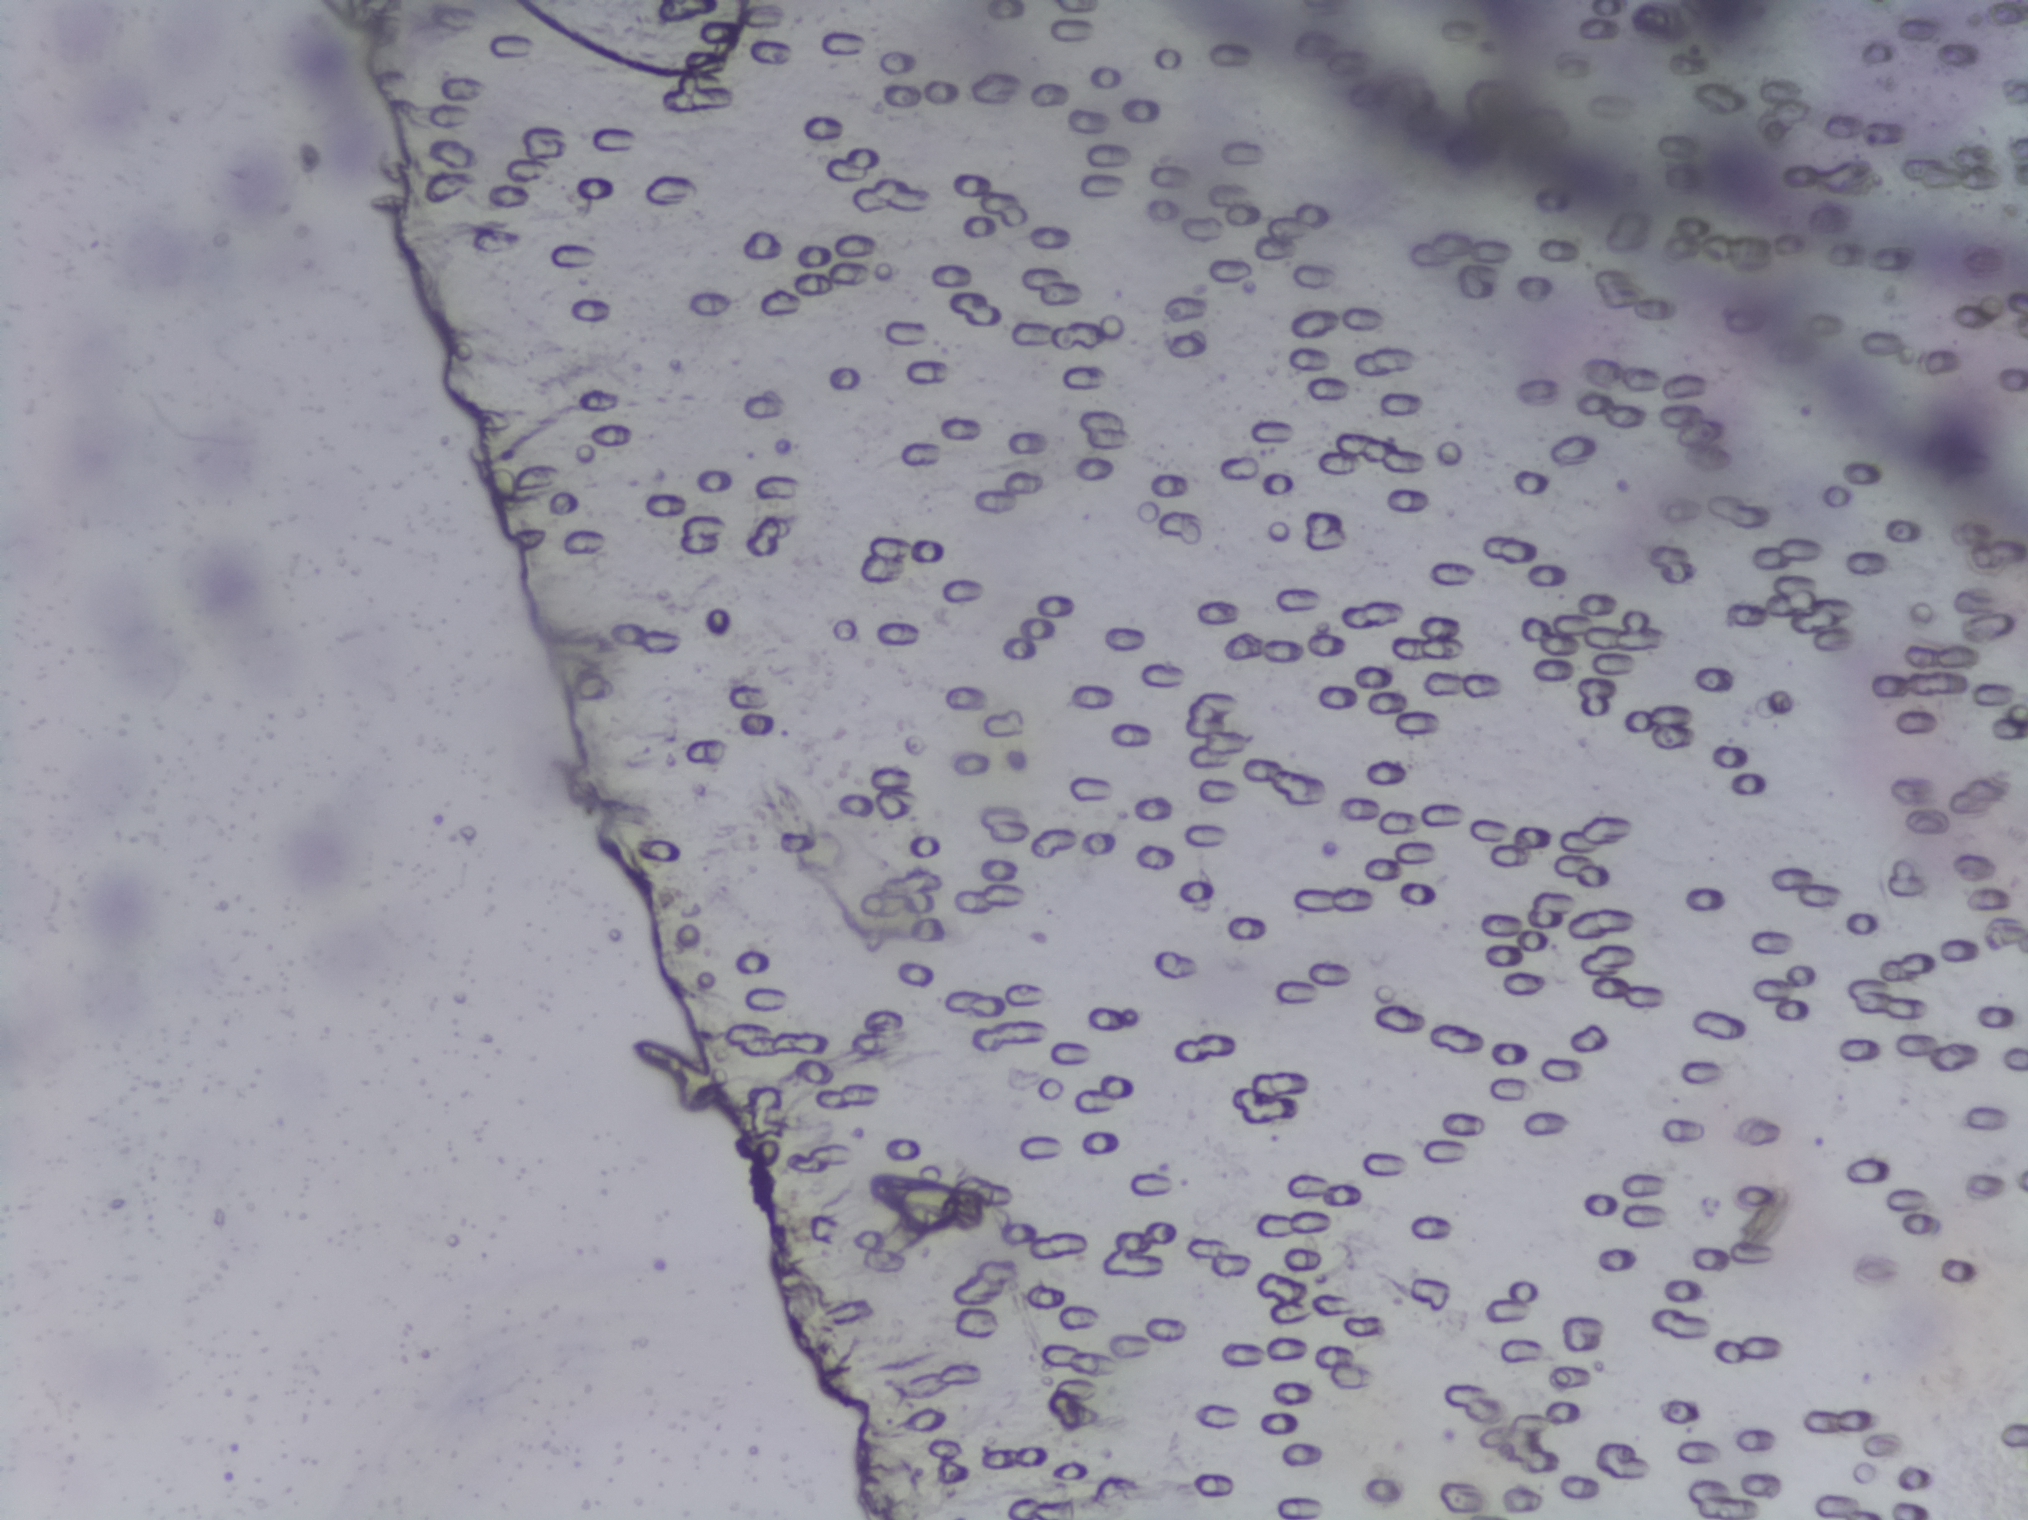
Microscope photograph (4× objective) of a membrane that a urine sample was filtered through.
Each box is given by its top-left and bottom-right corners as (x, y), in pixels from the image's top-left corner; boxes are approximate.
The expert annotation marks no Schistosoma egg in this field of view.